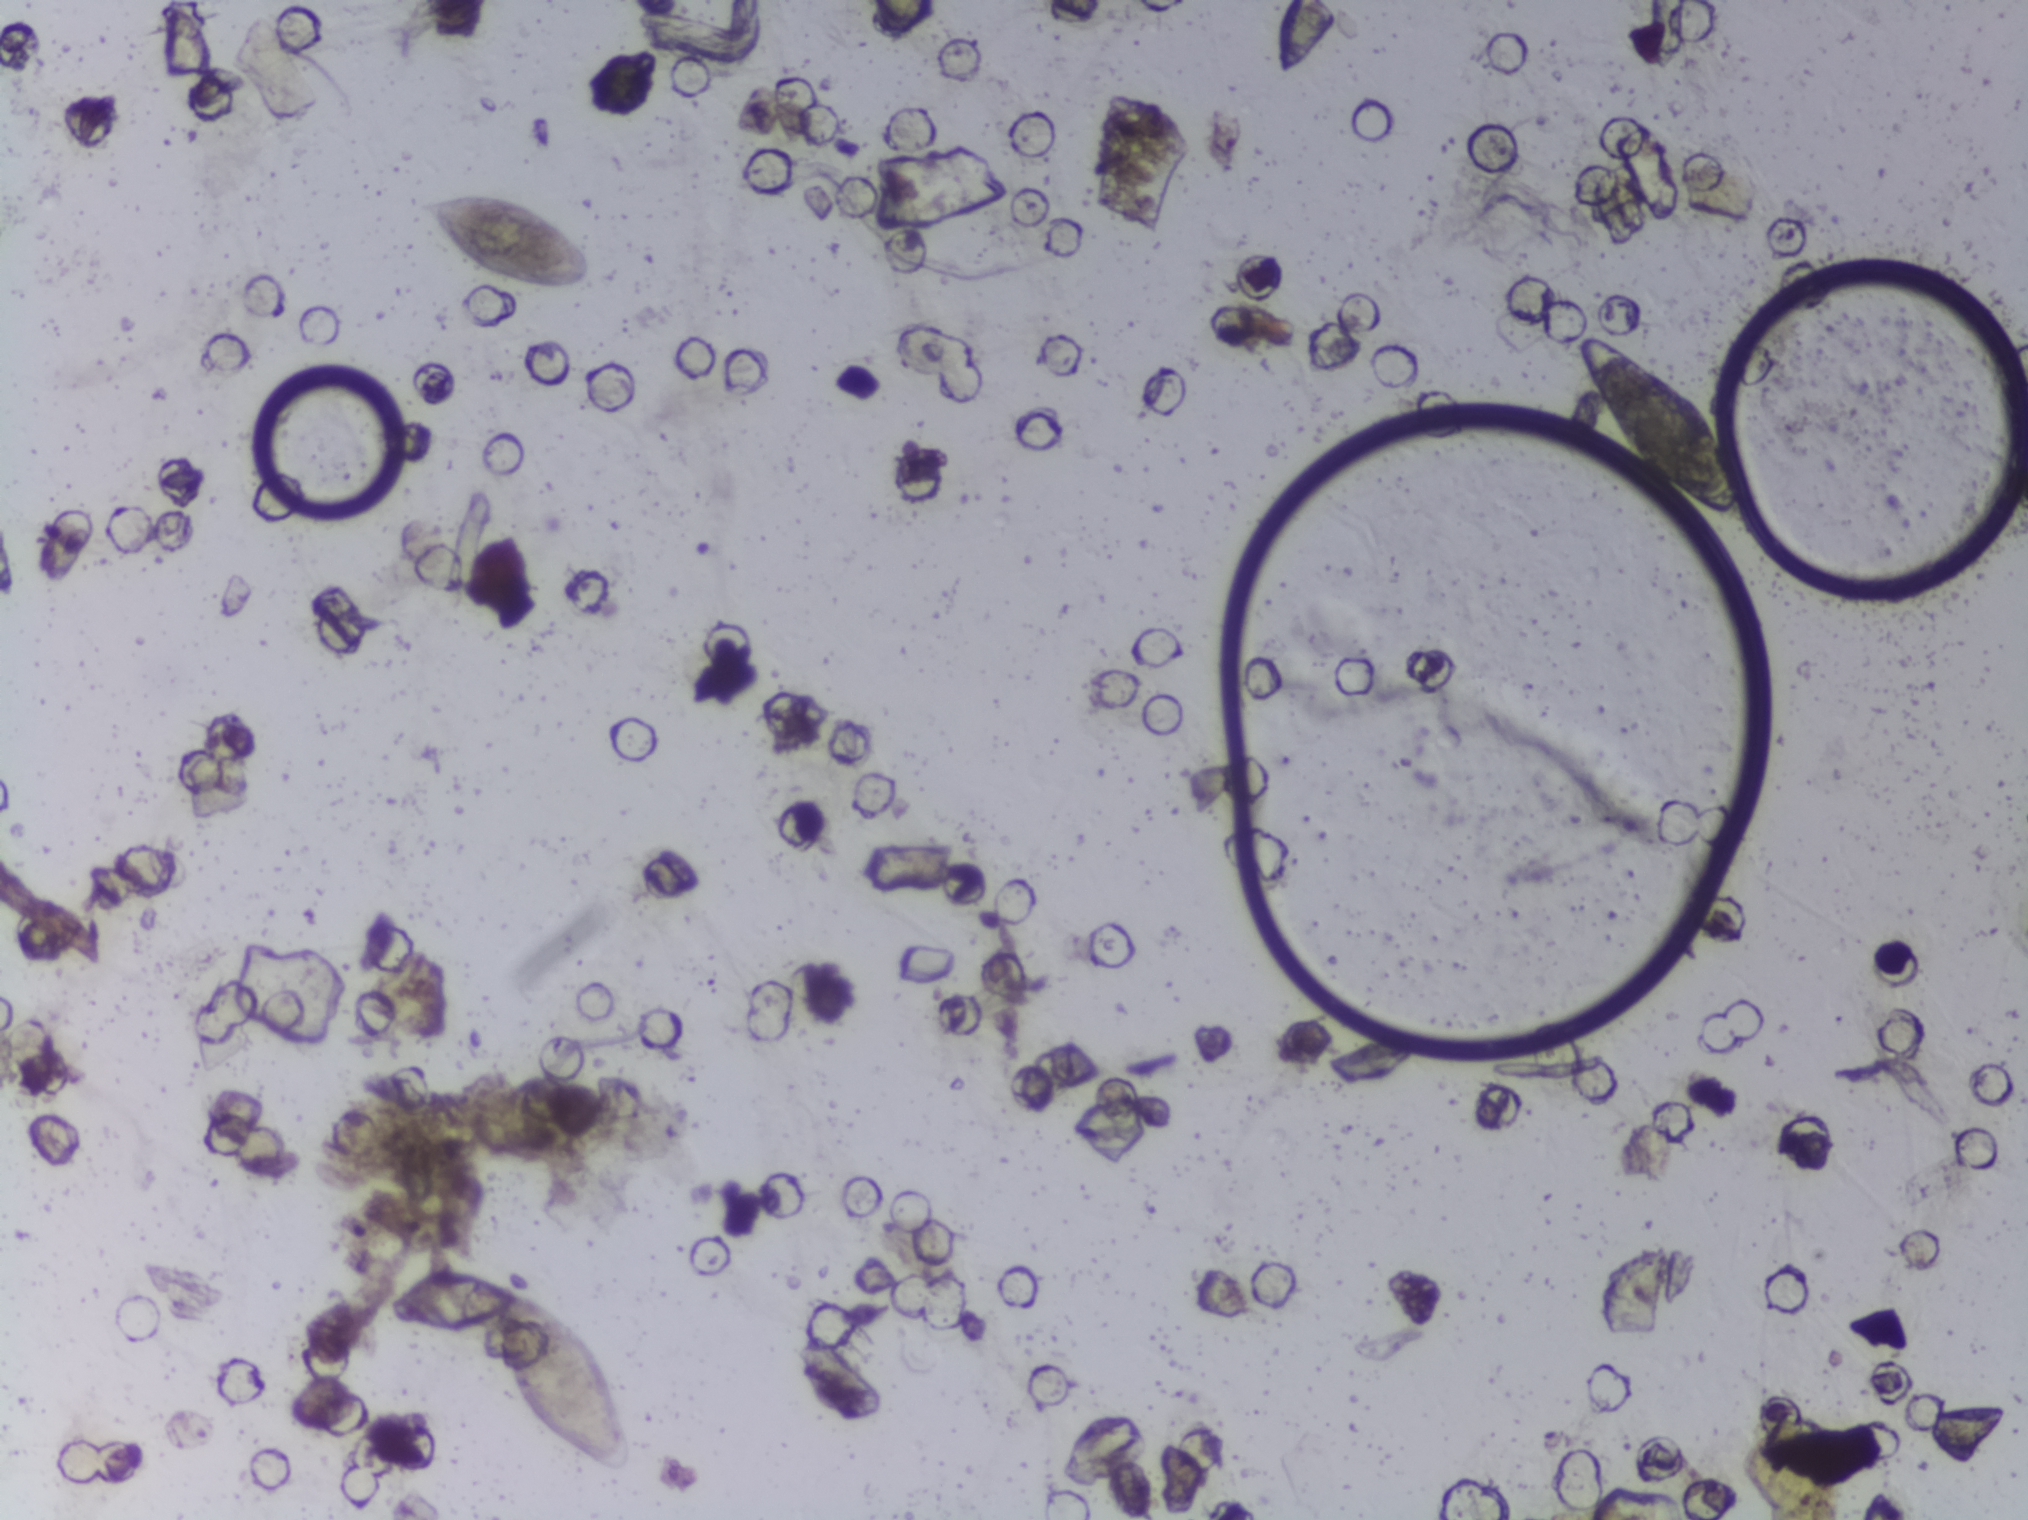
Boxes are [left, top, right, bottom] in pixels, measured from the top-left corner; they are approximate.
Three areas of this image are outlined as Schistosoma eggs, from left to right: [417, 189, 594, 291]; [493, 1287, 631, 1472]; [1570, 331, 1737, 517]. The marked pixels themselves, not the boxes around them, cover about 1.4% of the image. An outlined area can hold more than one egg.
Microscope photograph (4× objective) of a membrane that a urine sample was filtered through.